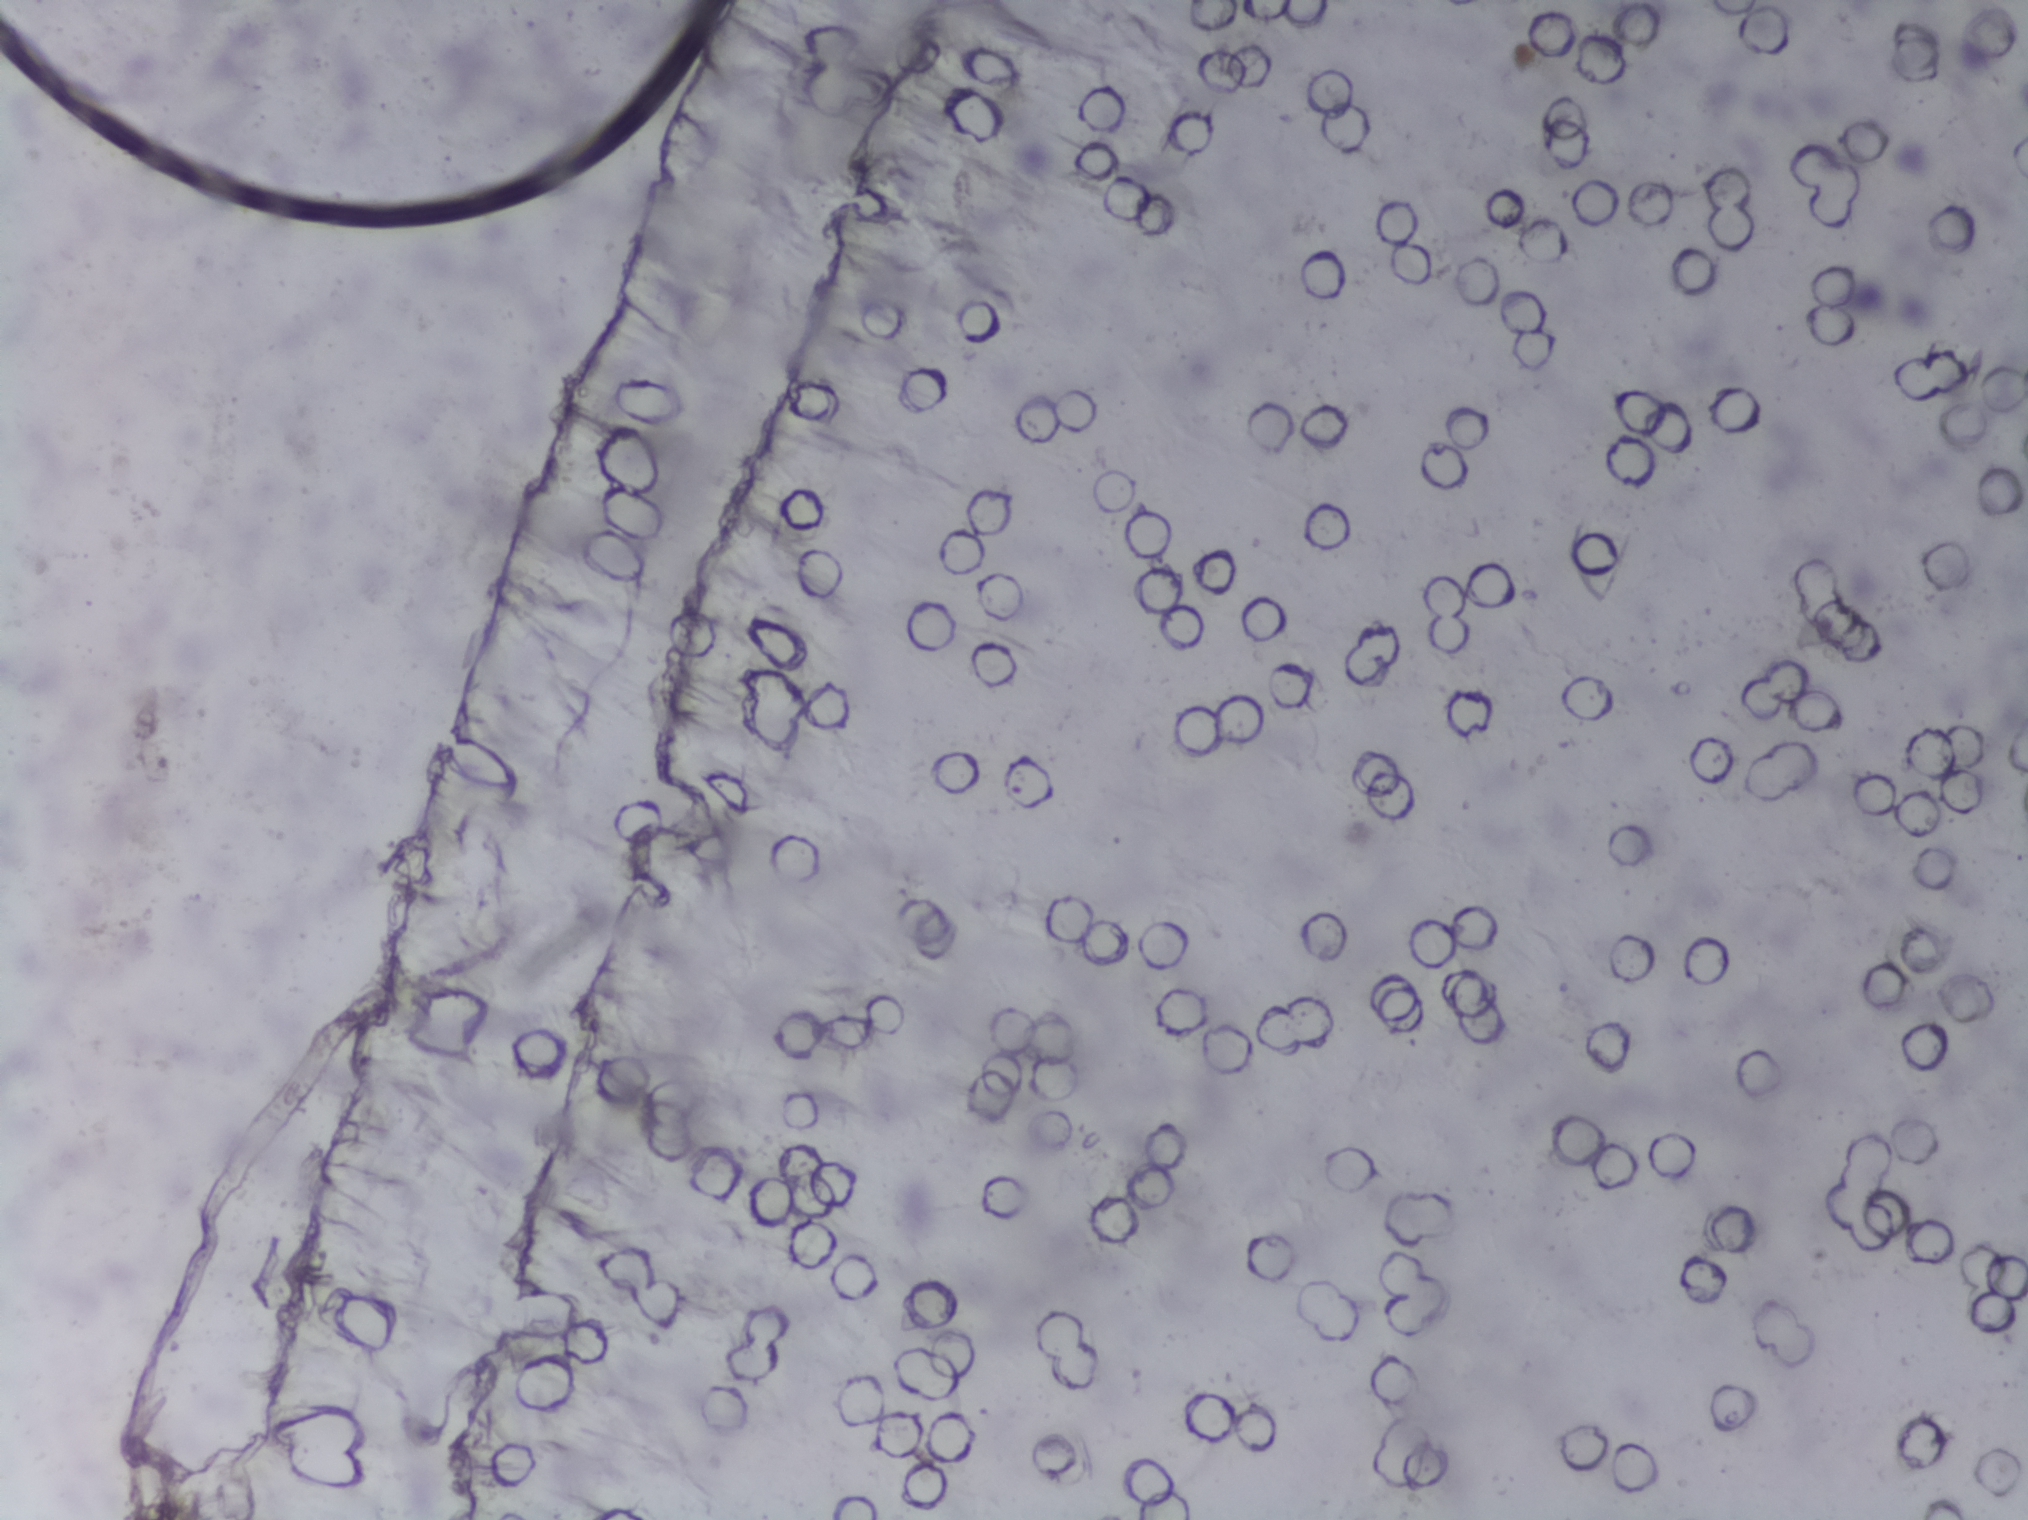
Microscope photograph (4× objective) of a membrane that a urine sample was filtered through. The field of view is about 1.5 mm × 1.1 mm.
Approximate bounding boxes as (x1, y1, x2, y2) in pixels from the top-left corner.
The expert annotation outlines no Schistosoma egg in this image.